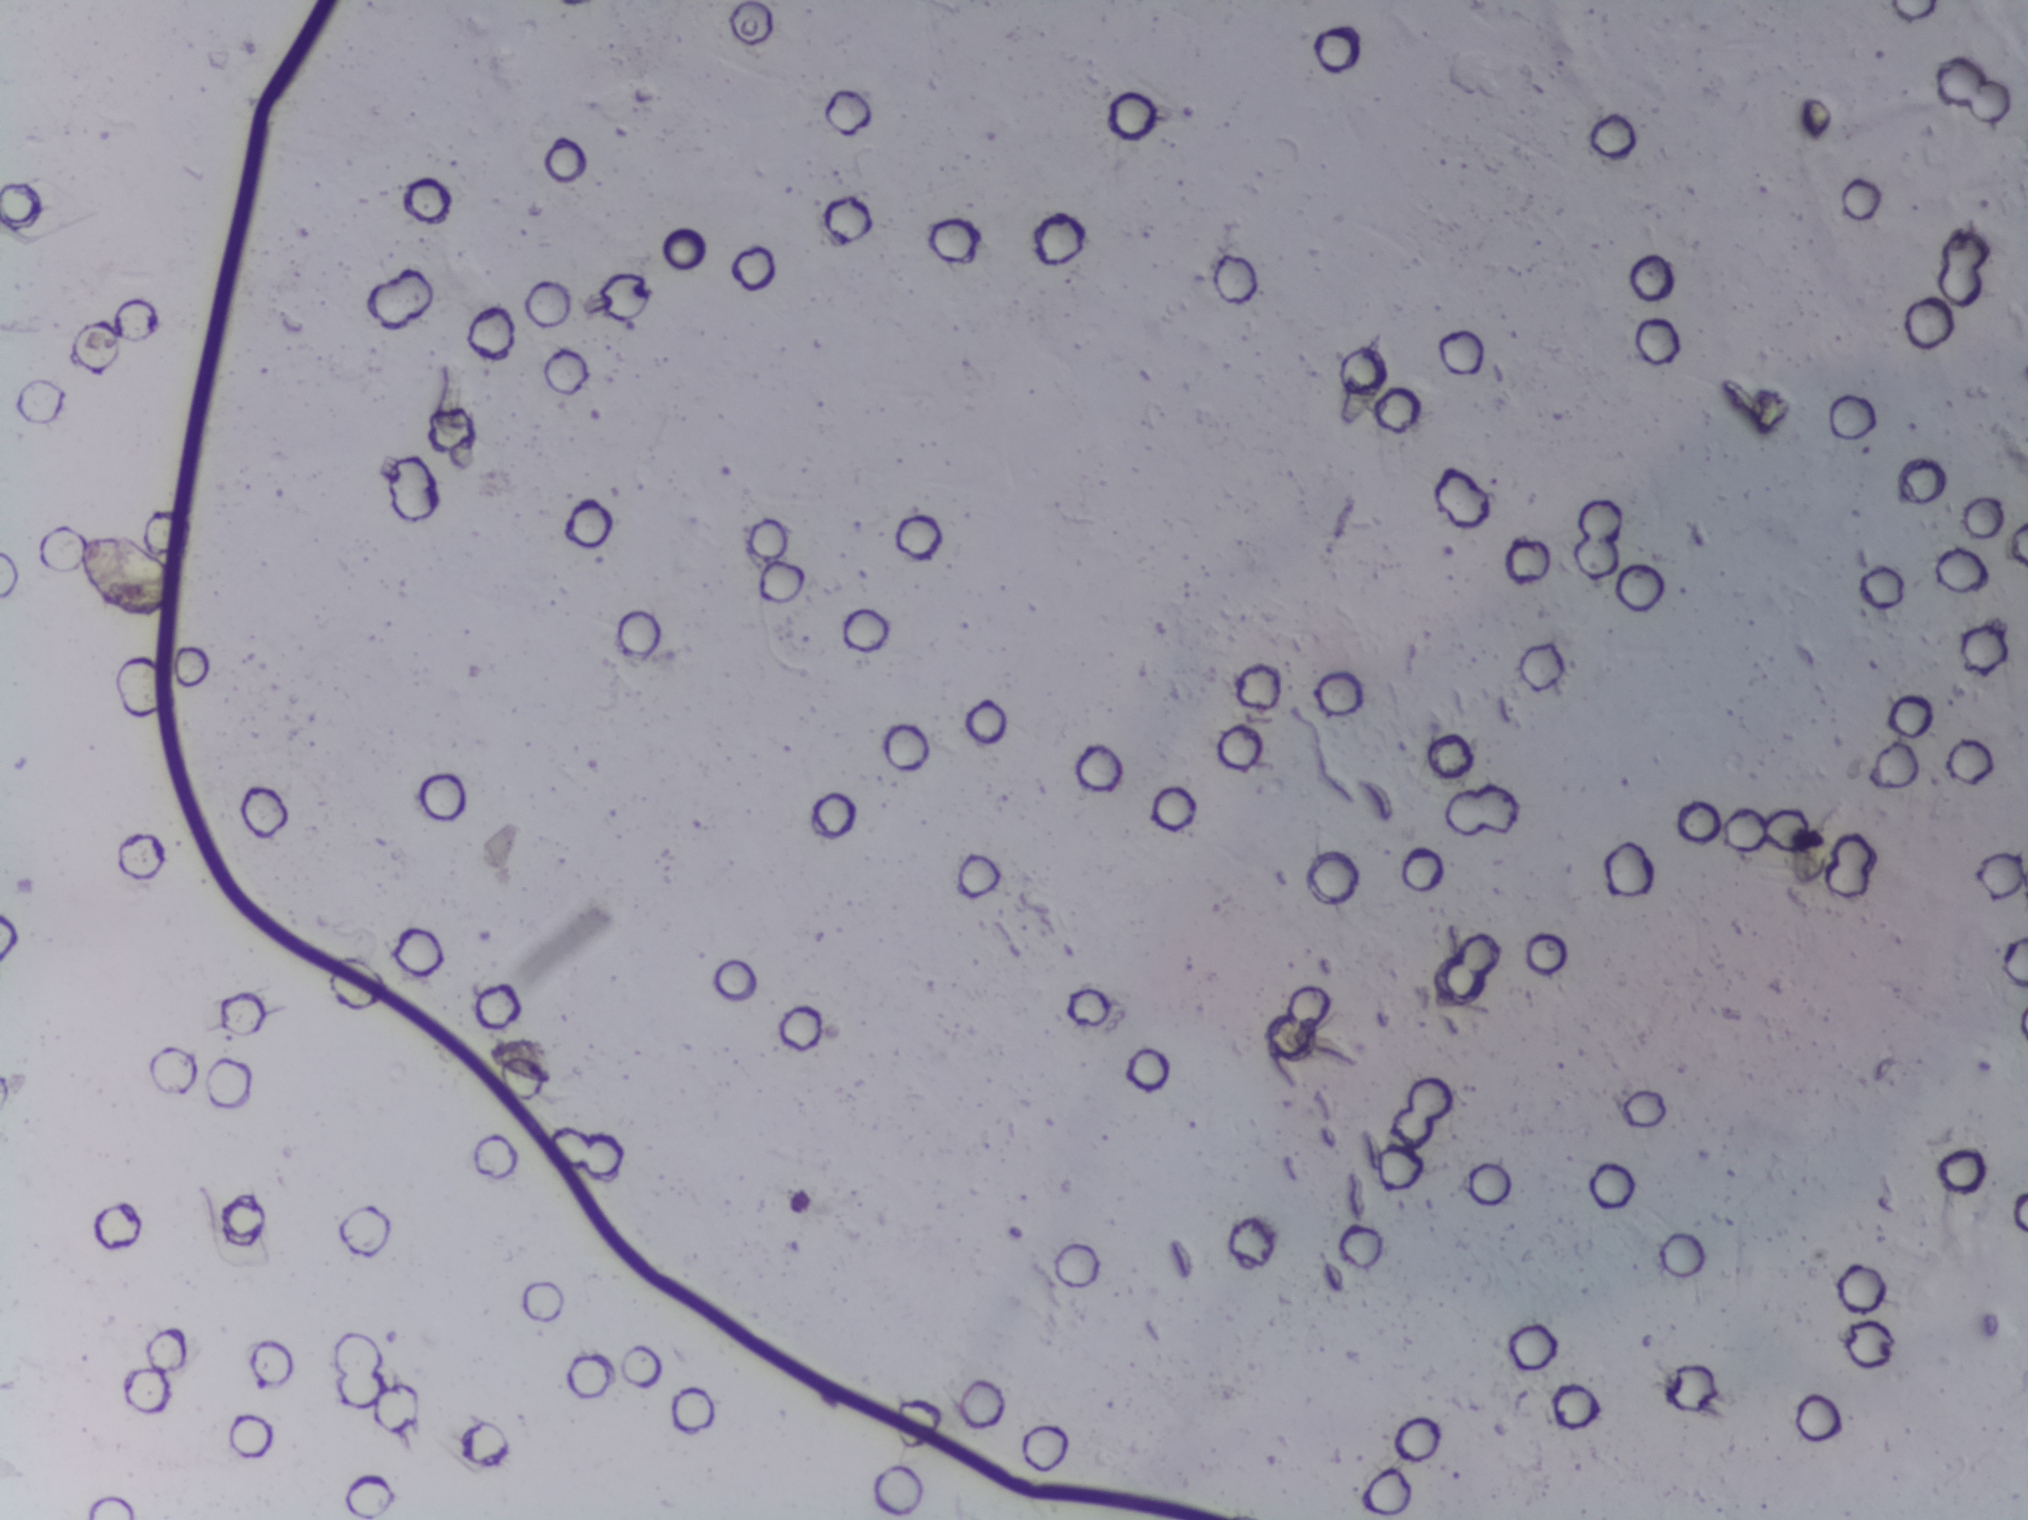
Photomicrograph of a urine filtration membrane, 4× objective.
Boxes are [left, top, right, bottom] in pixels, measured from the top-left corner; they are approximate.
Areas outlined as Schistosoma eggs:
1. [80, 532, 167, 618]
Eggs that touch can end up inside the same outlined area. A marked egg may occasionally be S. mansoni rather than S. haematobium.